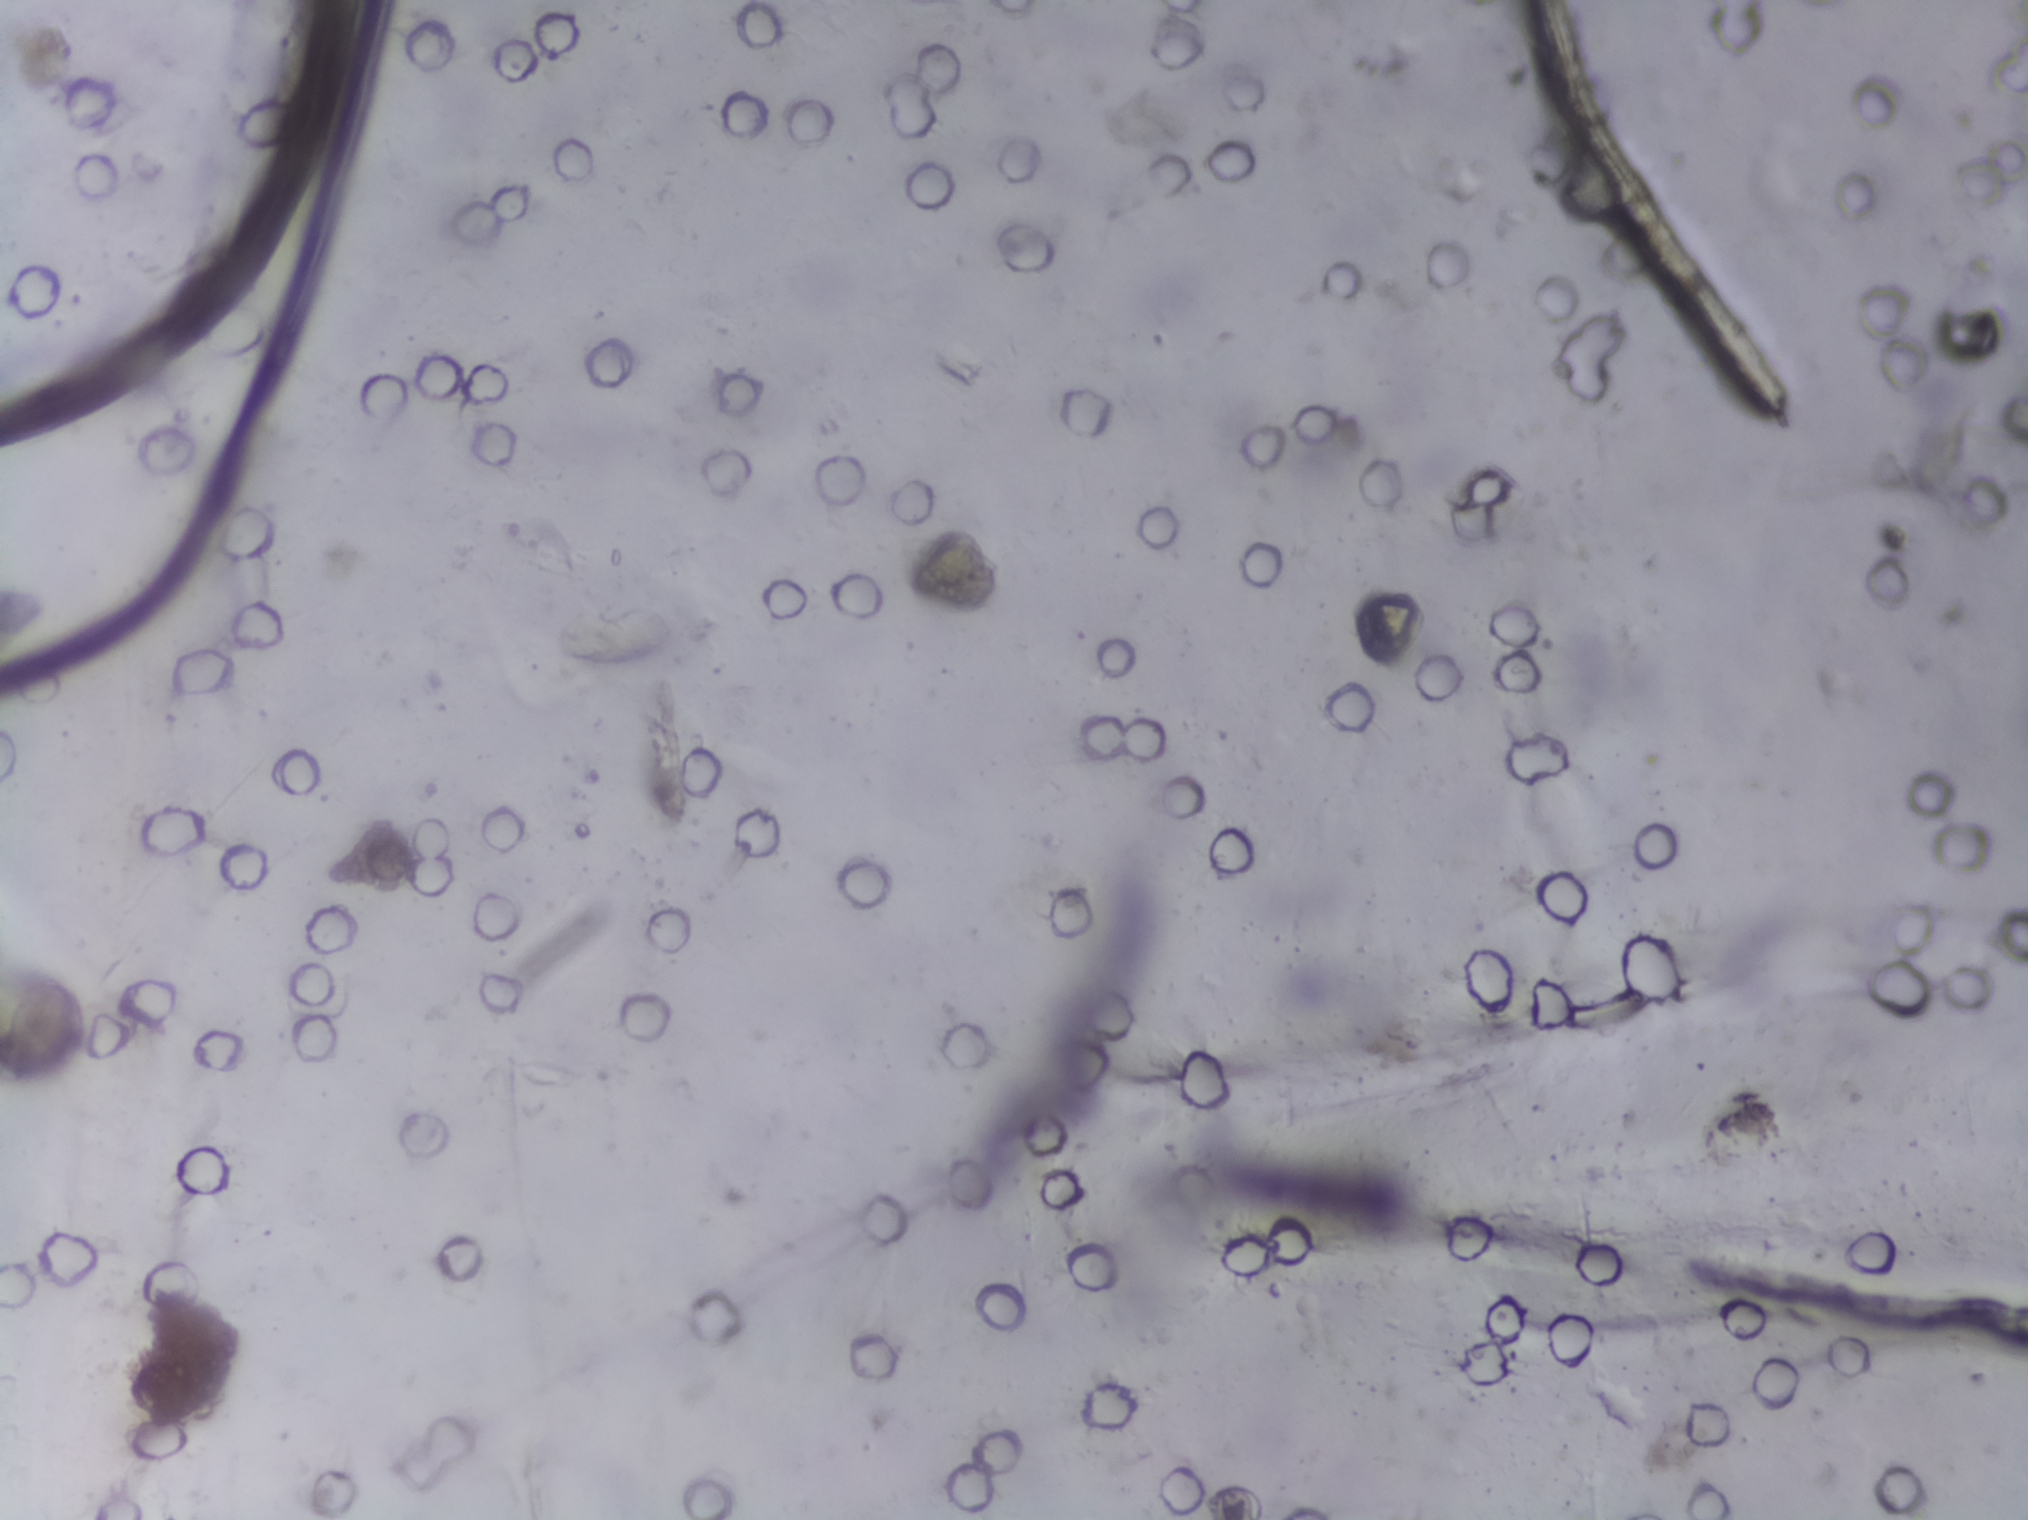
One field of view of a urine filter membrane, 4× objective, 2028 × 1520 pixels.
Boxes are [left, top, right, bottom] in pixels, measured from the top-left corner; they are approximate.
The expert annotation marks no Schistosoma egg in this field of view.